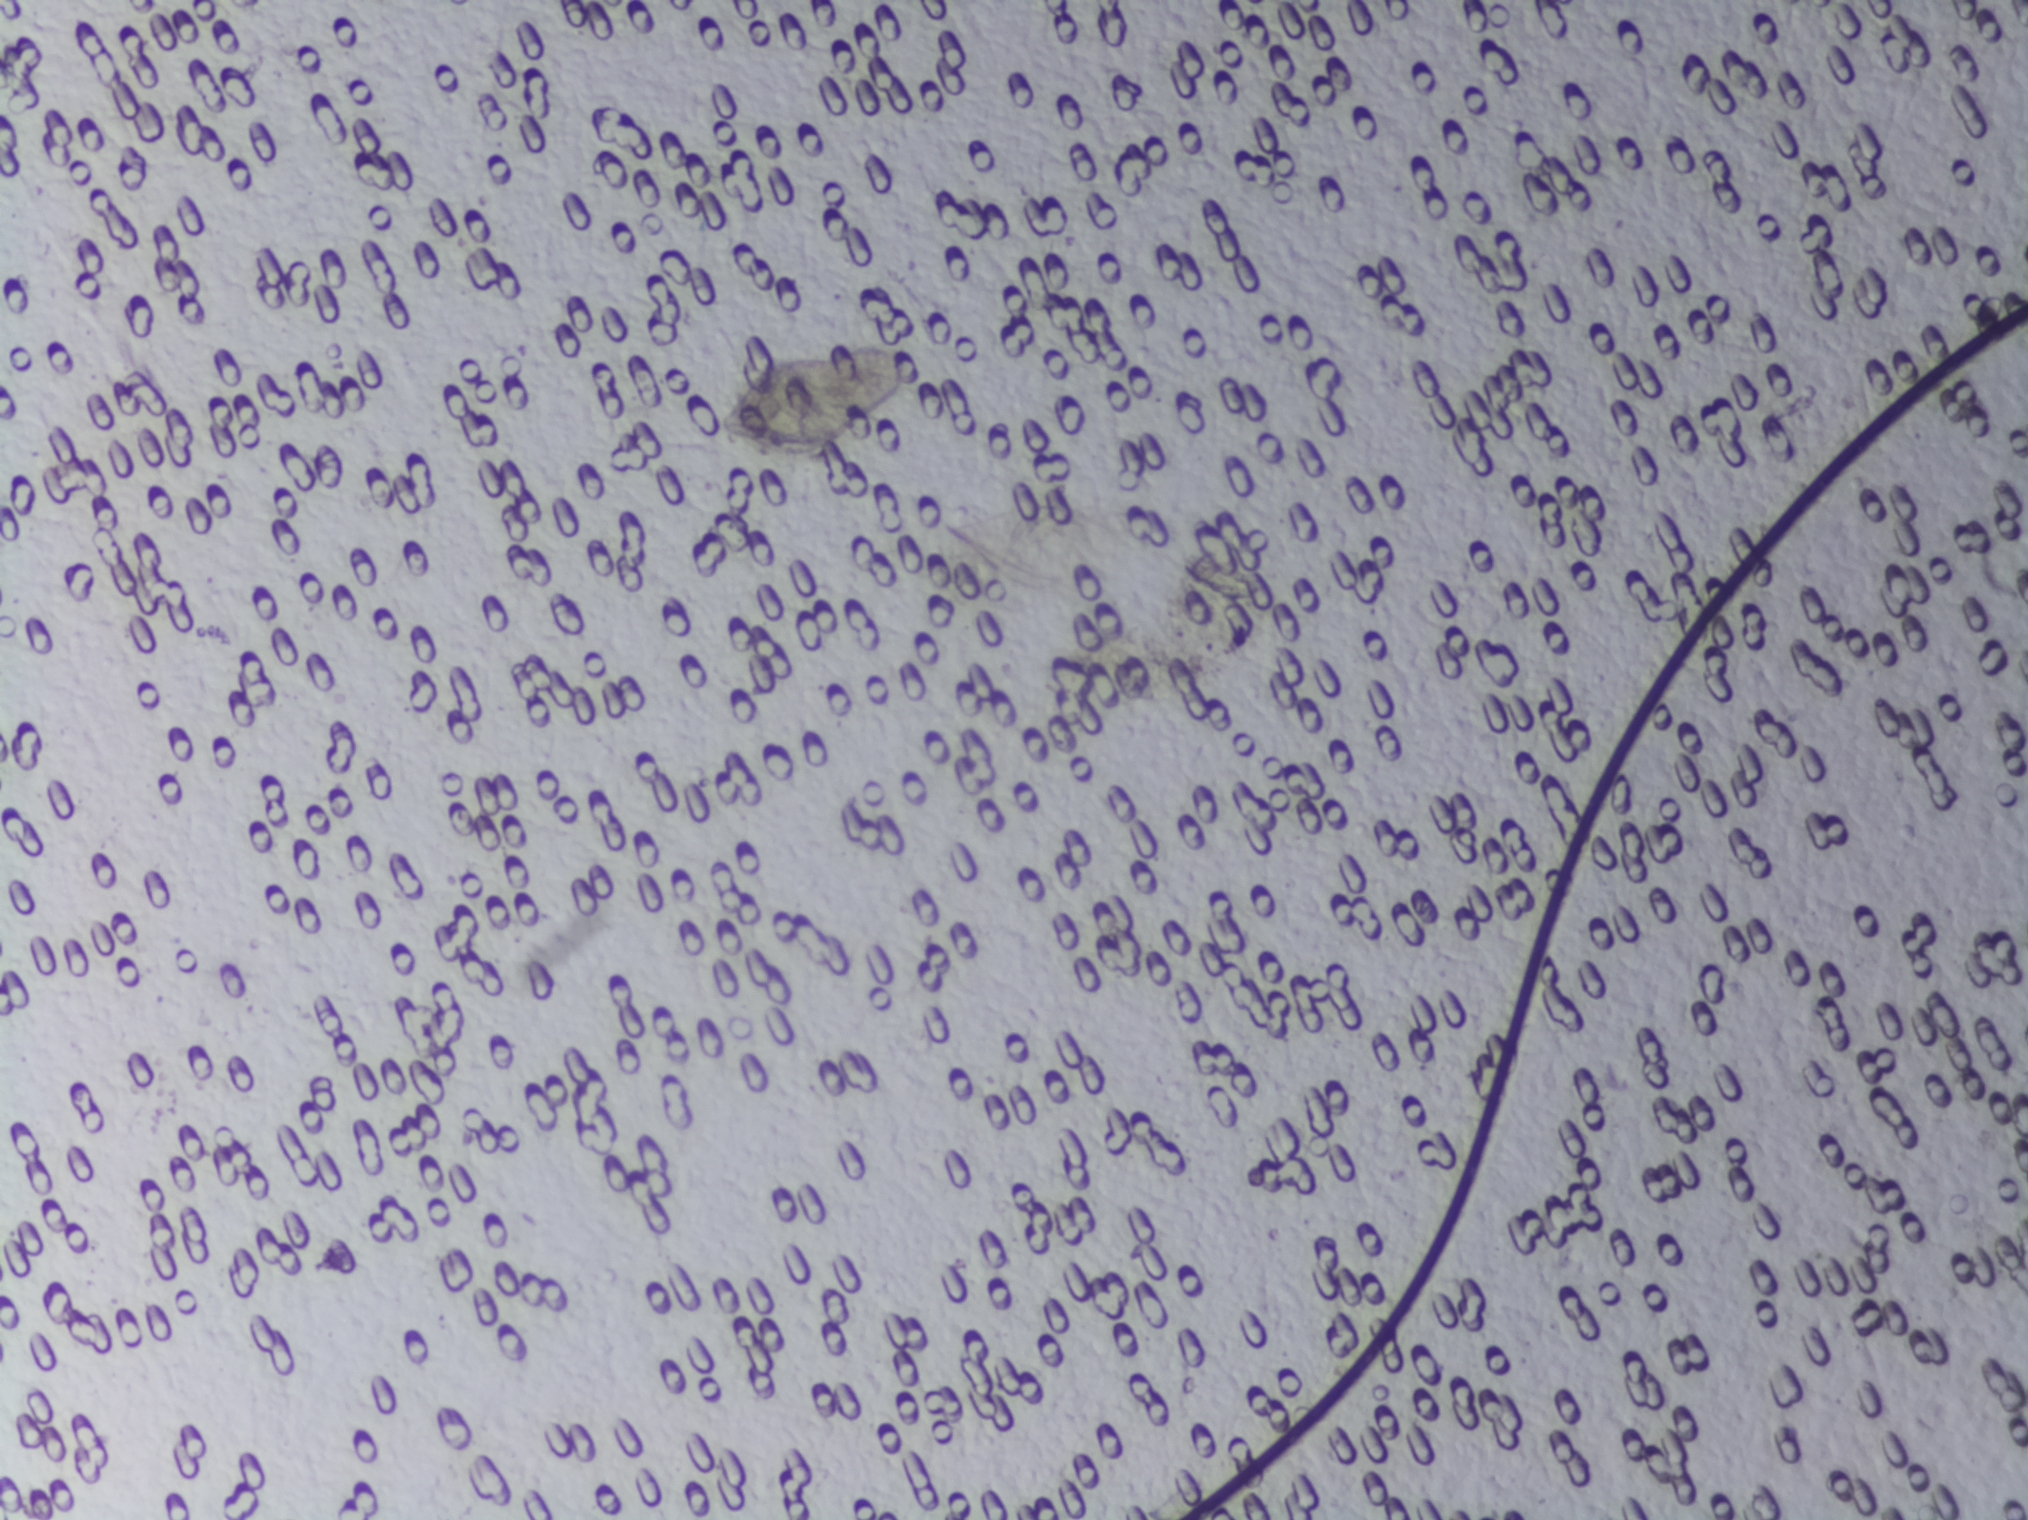
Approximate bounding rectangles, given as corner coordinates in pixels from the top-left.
One area of this image is outlined as Schistosoma eggs: (x1=718, y1=344, x2=910, y2=460). The marked pixels themselves, not the box around them, cover about 0.5% of the image. Eggs that touch can end up inside the same outlined area.
Microscope photograph (4× objective) of a membrane that a urine sample was filtered through.